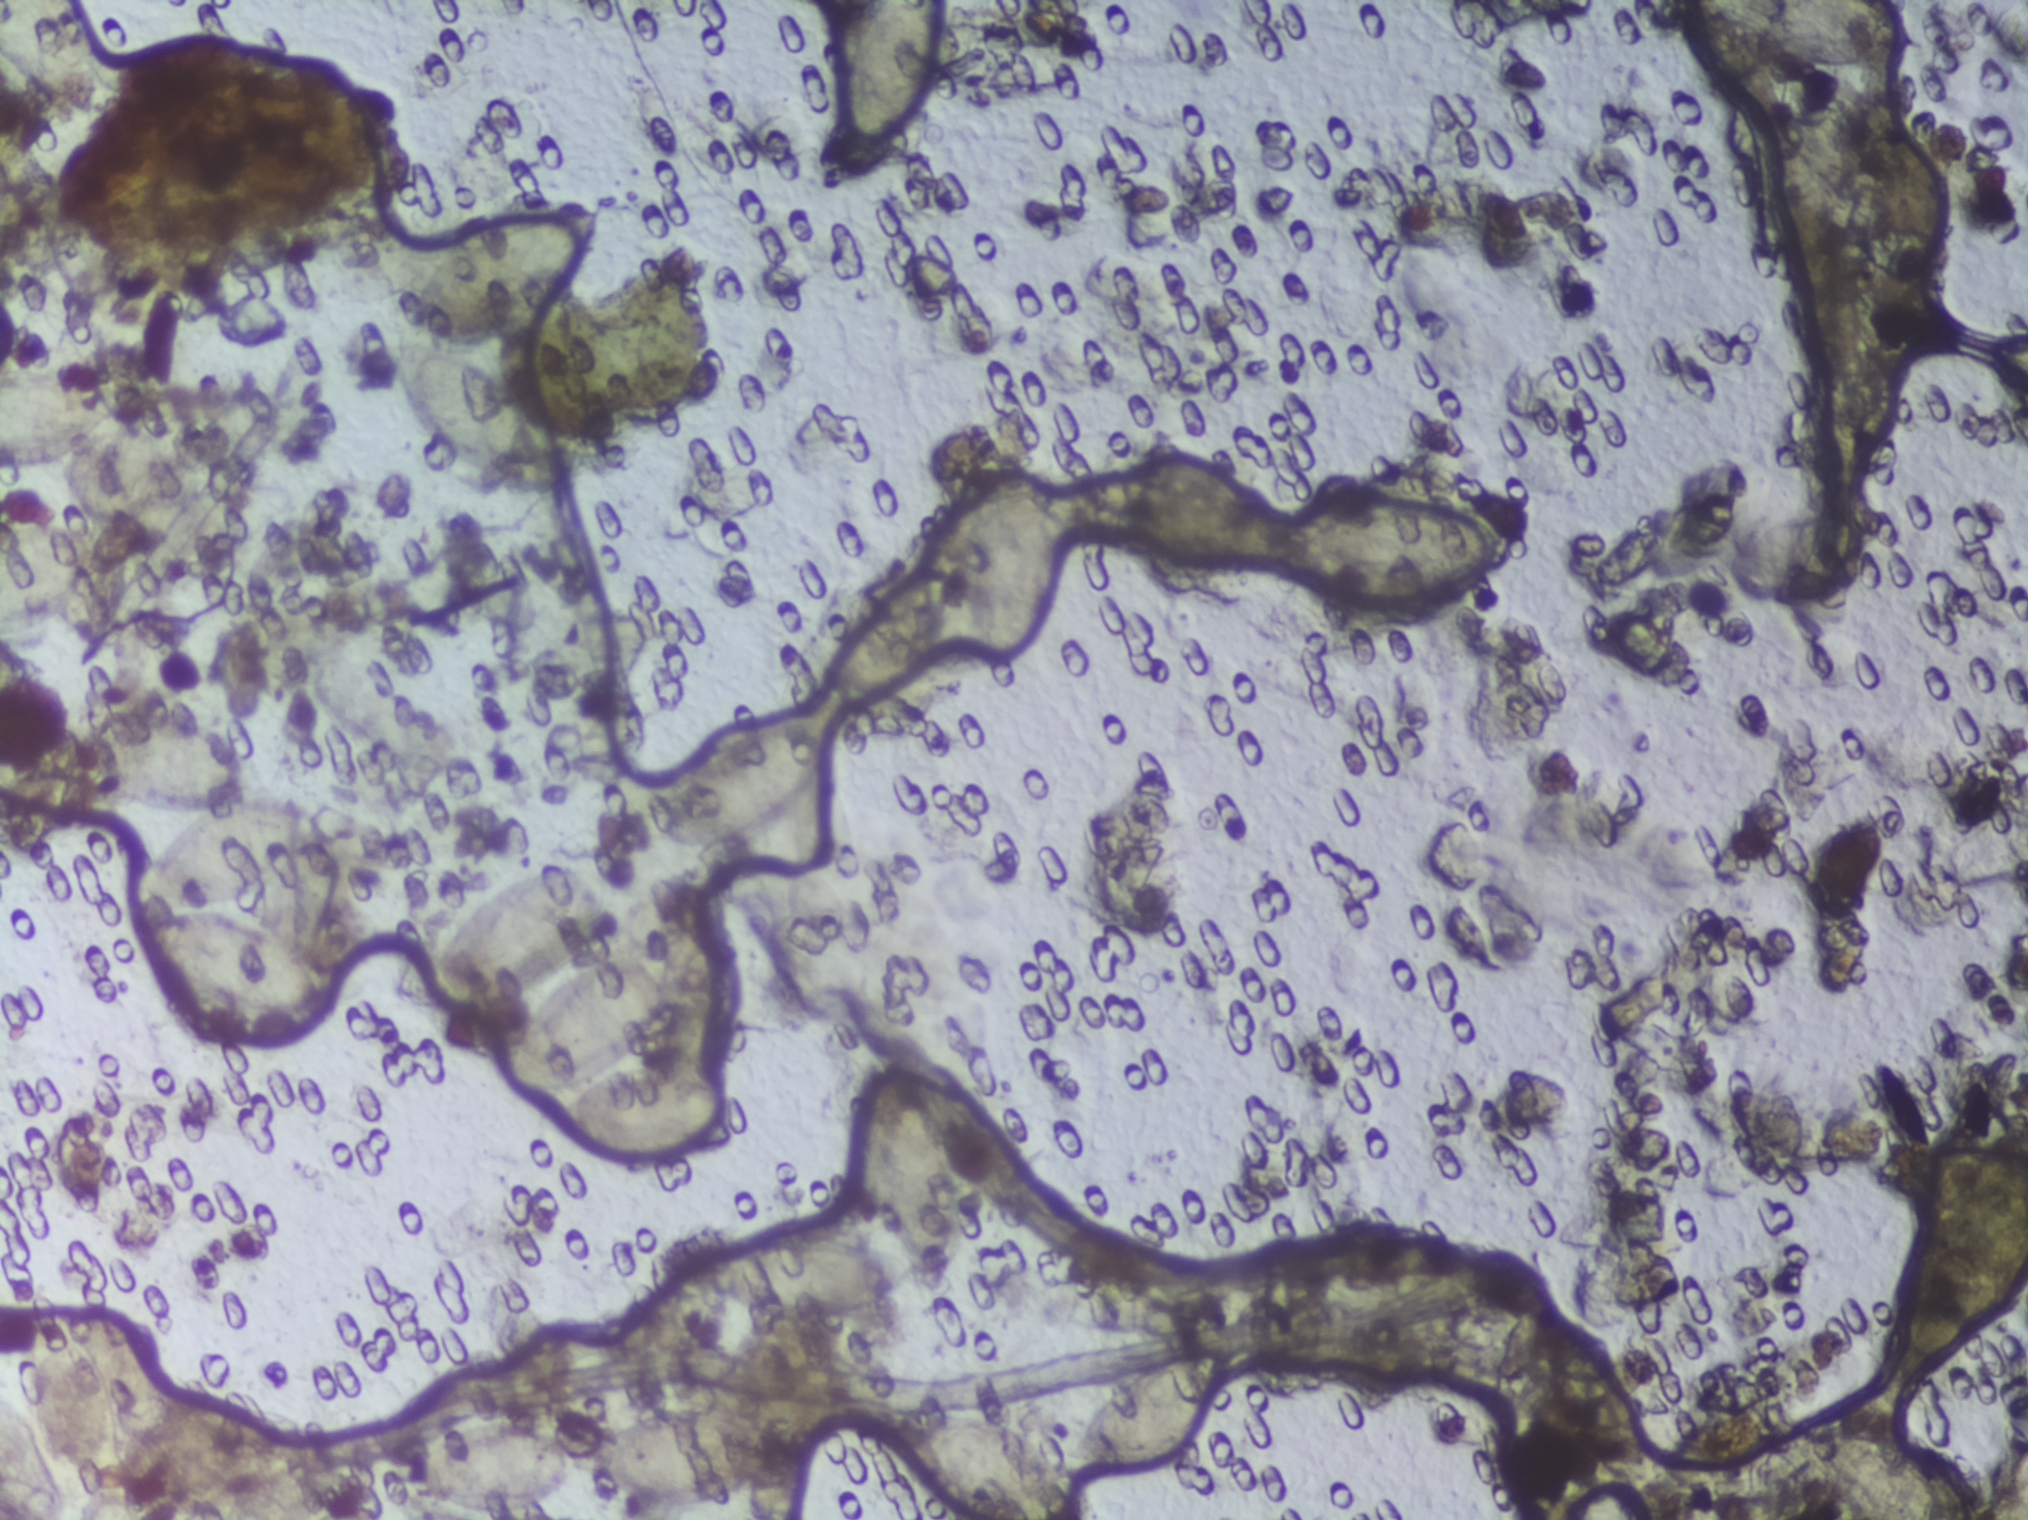
Photograph from an automated digital microscope: urine filter membrane, 4× objective.
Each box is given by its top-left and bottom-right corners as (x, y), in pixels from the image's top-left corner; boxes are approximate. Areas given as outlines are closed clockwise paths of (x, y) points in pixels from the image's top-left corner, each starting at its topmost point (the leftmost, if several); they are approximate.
Areas outlined as Schistosoma eggs: box top-left (0, 0), bottom-right (104, 113) (reaching the left and top edges of the frame); box top-left (0, 516), bottom-right (112, 635) (reaching the left edge of the frame); box top-left (0, 1295), bottom-right (134, 1519) (reaching the left and bottom edges of the frame); box top-left (0, 358), bottom-right (306, 521) (reaching the left edge of the frame); box top-left (65, 702), bottom-right (339, 1021) (a cluster of eggs); box top-left (180, 1453), bottom-right (378, 1519) (reaching the bottom edge of the frame); box top-left (398, 1417), bottom-right (577, 1517); box top-left (387, 200), bottom-right (602, 503); outline (557, 858), (601, 858), (619, 874), (621, 895), (597, 954), (631, 944), (646, 902), (677, 875), (716, 885), (740, 952), (737, 1043), (717, 1083), (744, 1104), (743, 1129), (722, 1152), (656, 1165), (591, 1165), (565, 1147), (548, 1122), (551, 1108), (576, 1090), (512, 1098), (501, 1089), (504, 1050), (527, 999), (464, 1013), (421, 1013), (408, 1004), (403, 982), (448, 917), (463, 905), (472, 909), (523, 867) (a cluster of eggs); box top-left (593, 1397), bottom-right (775, 1504); box top-left (655, 708), bottom-right (830, 855); outline (890, 1057), (924, 1074), (923, 1060), (951, 1098), (961, 1132), (973, 1189), (973, 1241), (956, 1282), (937, 1287), (913, 1272), (905, 1293), (873, 1315), (816, 1328), (749, 1328), (713, 1313), (699, 1299), (693, 1274), (745, 1238), (764, 1231), (859, 1231), (884, 1242), (856, 1191), (854, 1102), (866, 1073); box top-left (831, 0), bottom-right (946, 149) (reaching the top edge of the frame); box top-left (885, 1404), bottom-right (1088, 1519) (reaching the bottom edge of the frame); box top-left (950, 451), bottom-right (1067, 675); box top-left (1064, 1334), bottom-right (1232, 1469); box top-left (1277, 490), bottom-right (1498, 609); box top-left (1698, 0), bottom-right (1931, 77) (reaching the top edge of the frame); box top-left (1792, 1431), bottom-right (1972, 1519) (reaching the bottom edge of the frame). An outlined area can hold more than one egg.